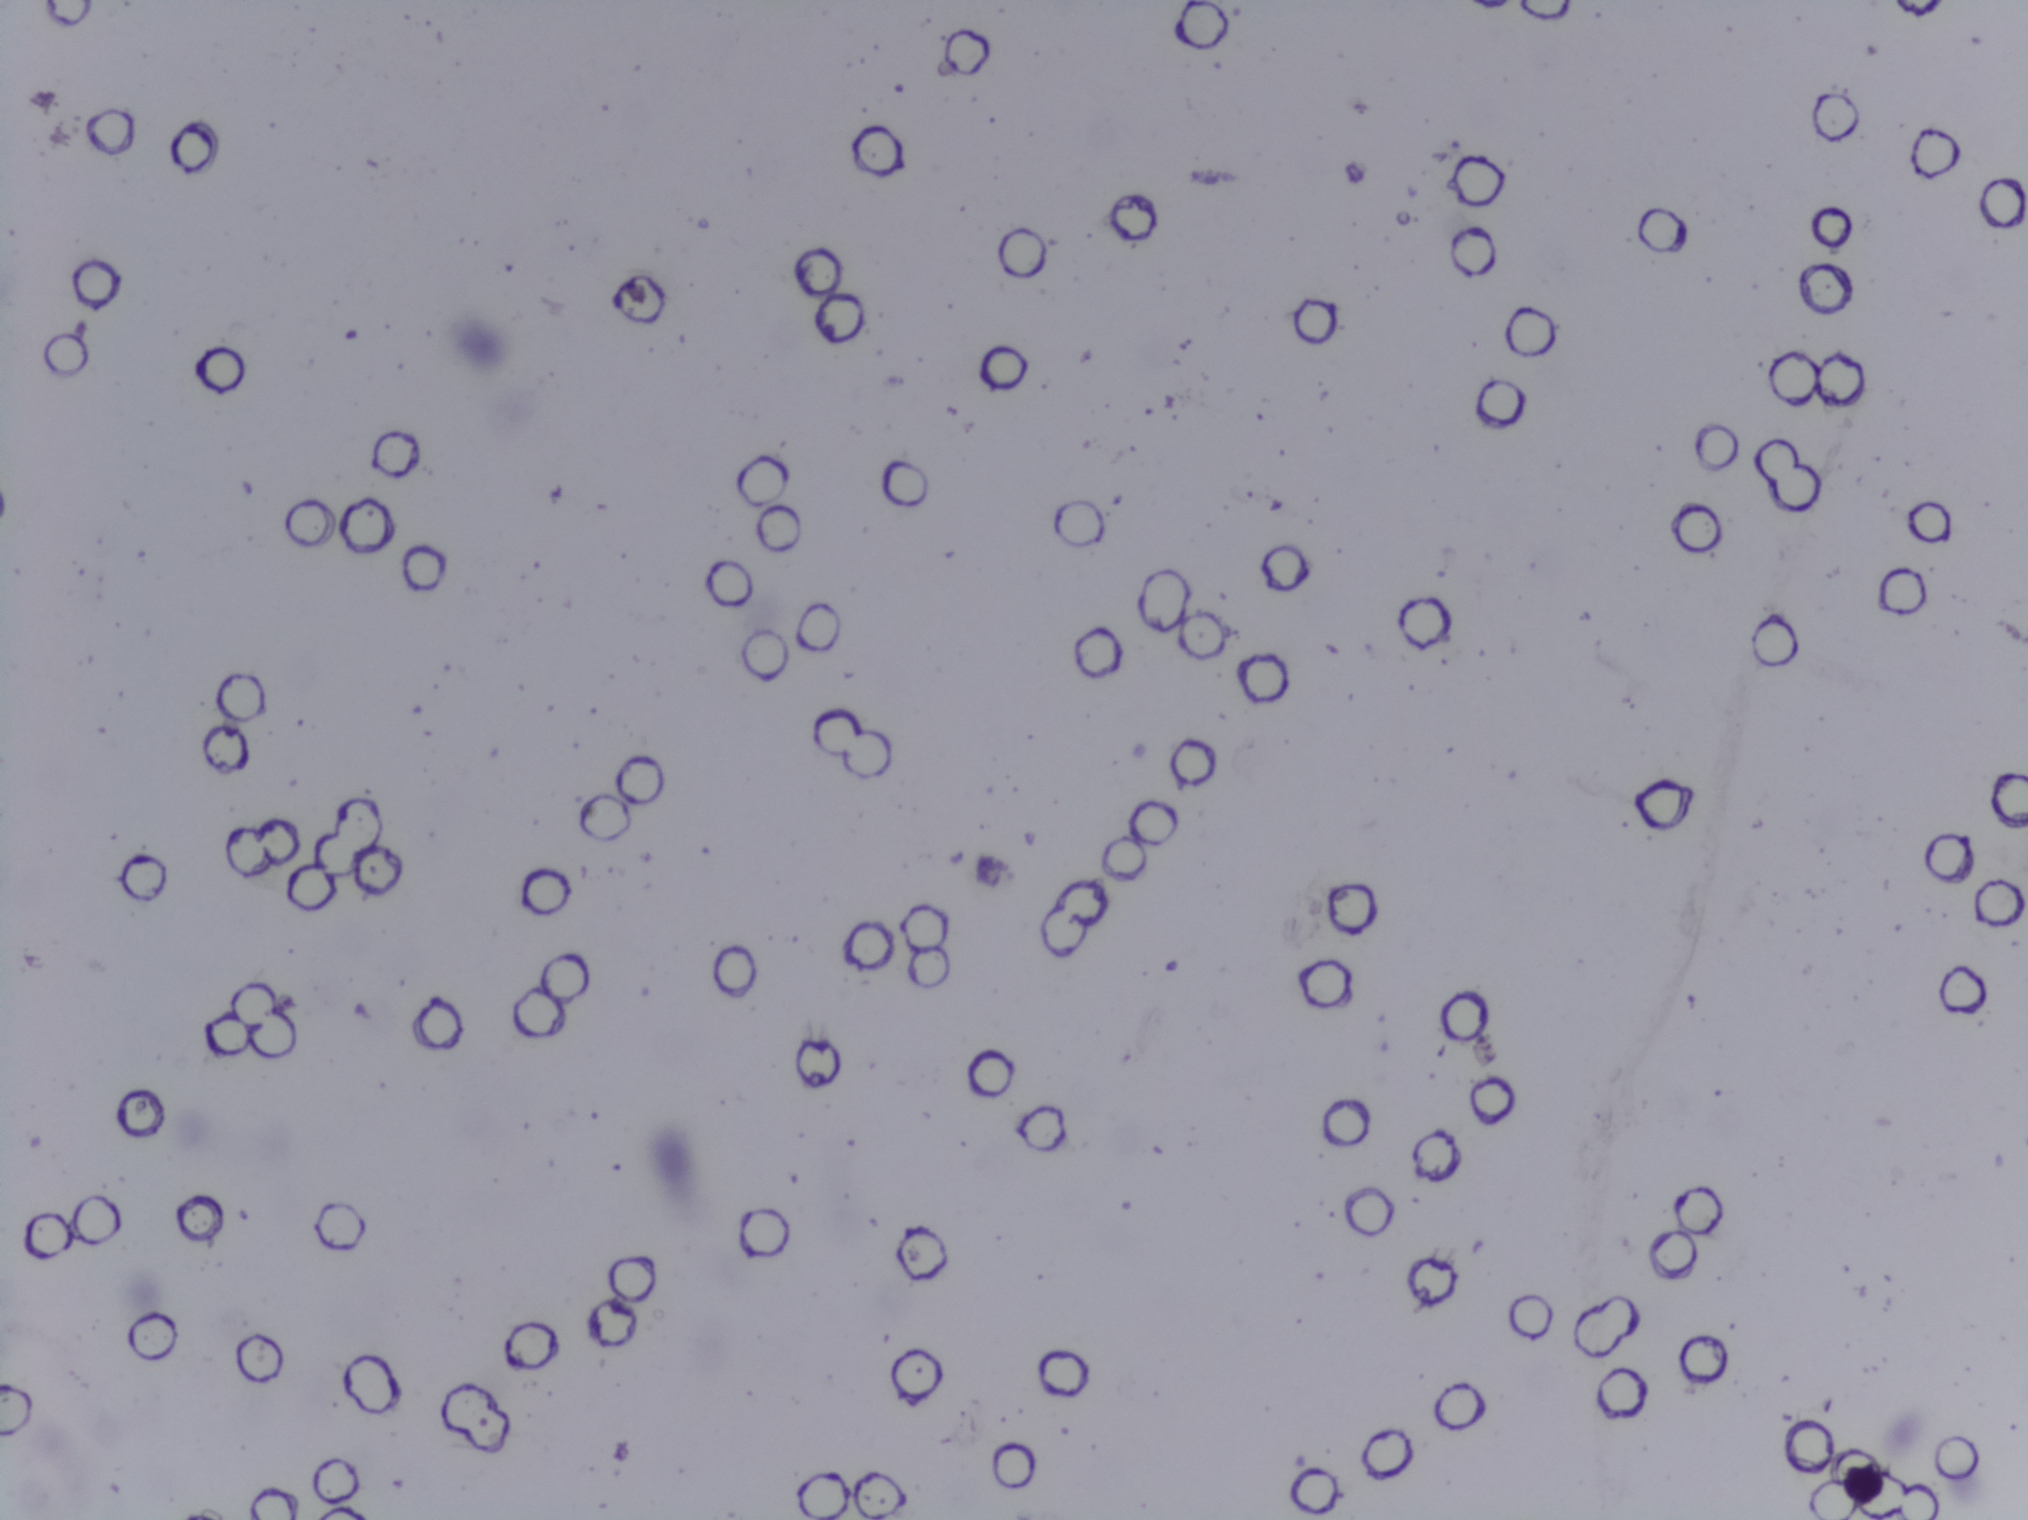
Microscope photograph (4× objective) of a membrane that a urine sample was filtered through.
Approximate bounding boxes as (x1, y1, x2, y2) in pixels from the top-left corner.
The expert annotation marks no Schistosoma egg in this field of view.